Urine filtration membrane under a 4× objective, photographed by an automated digital microscope.
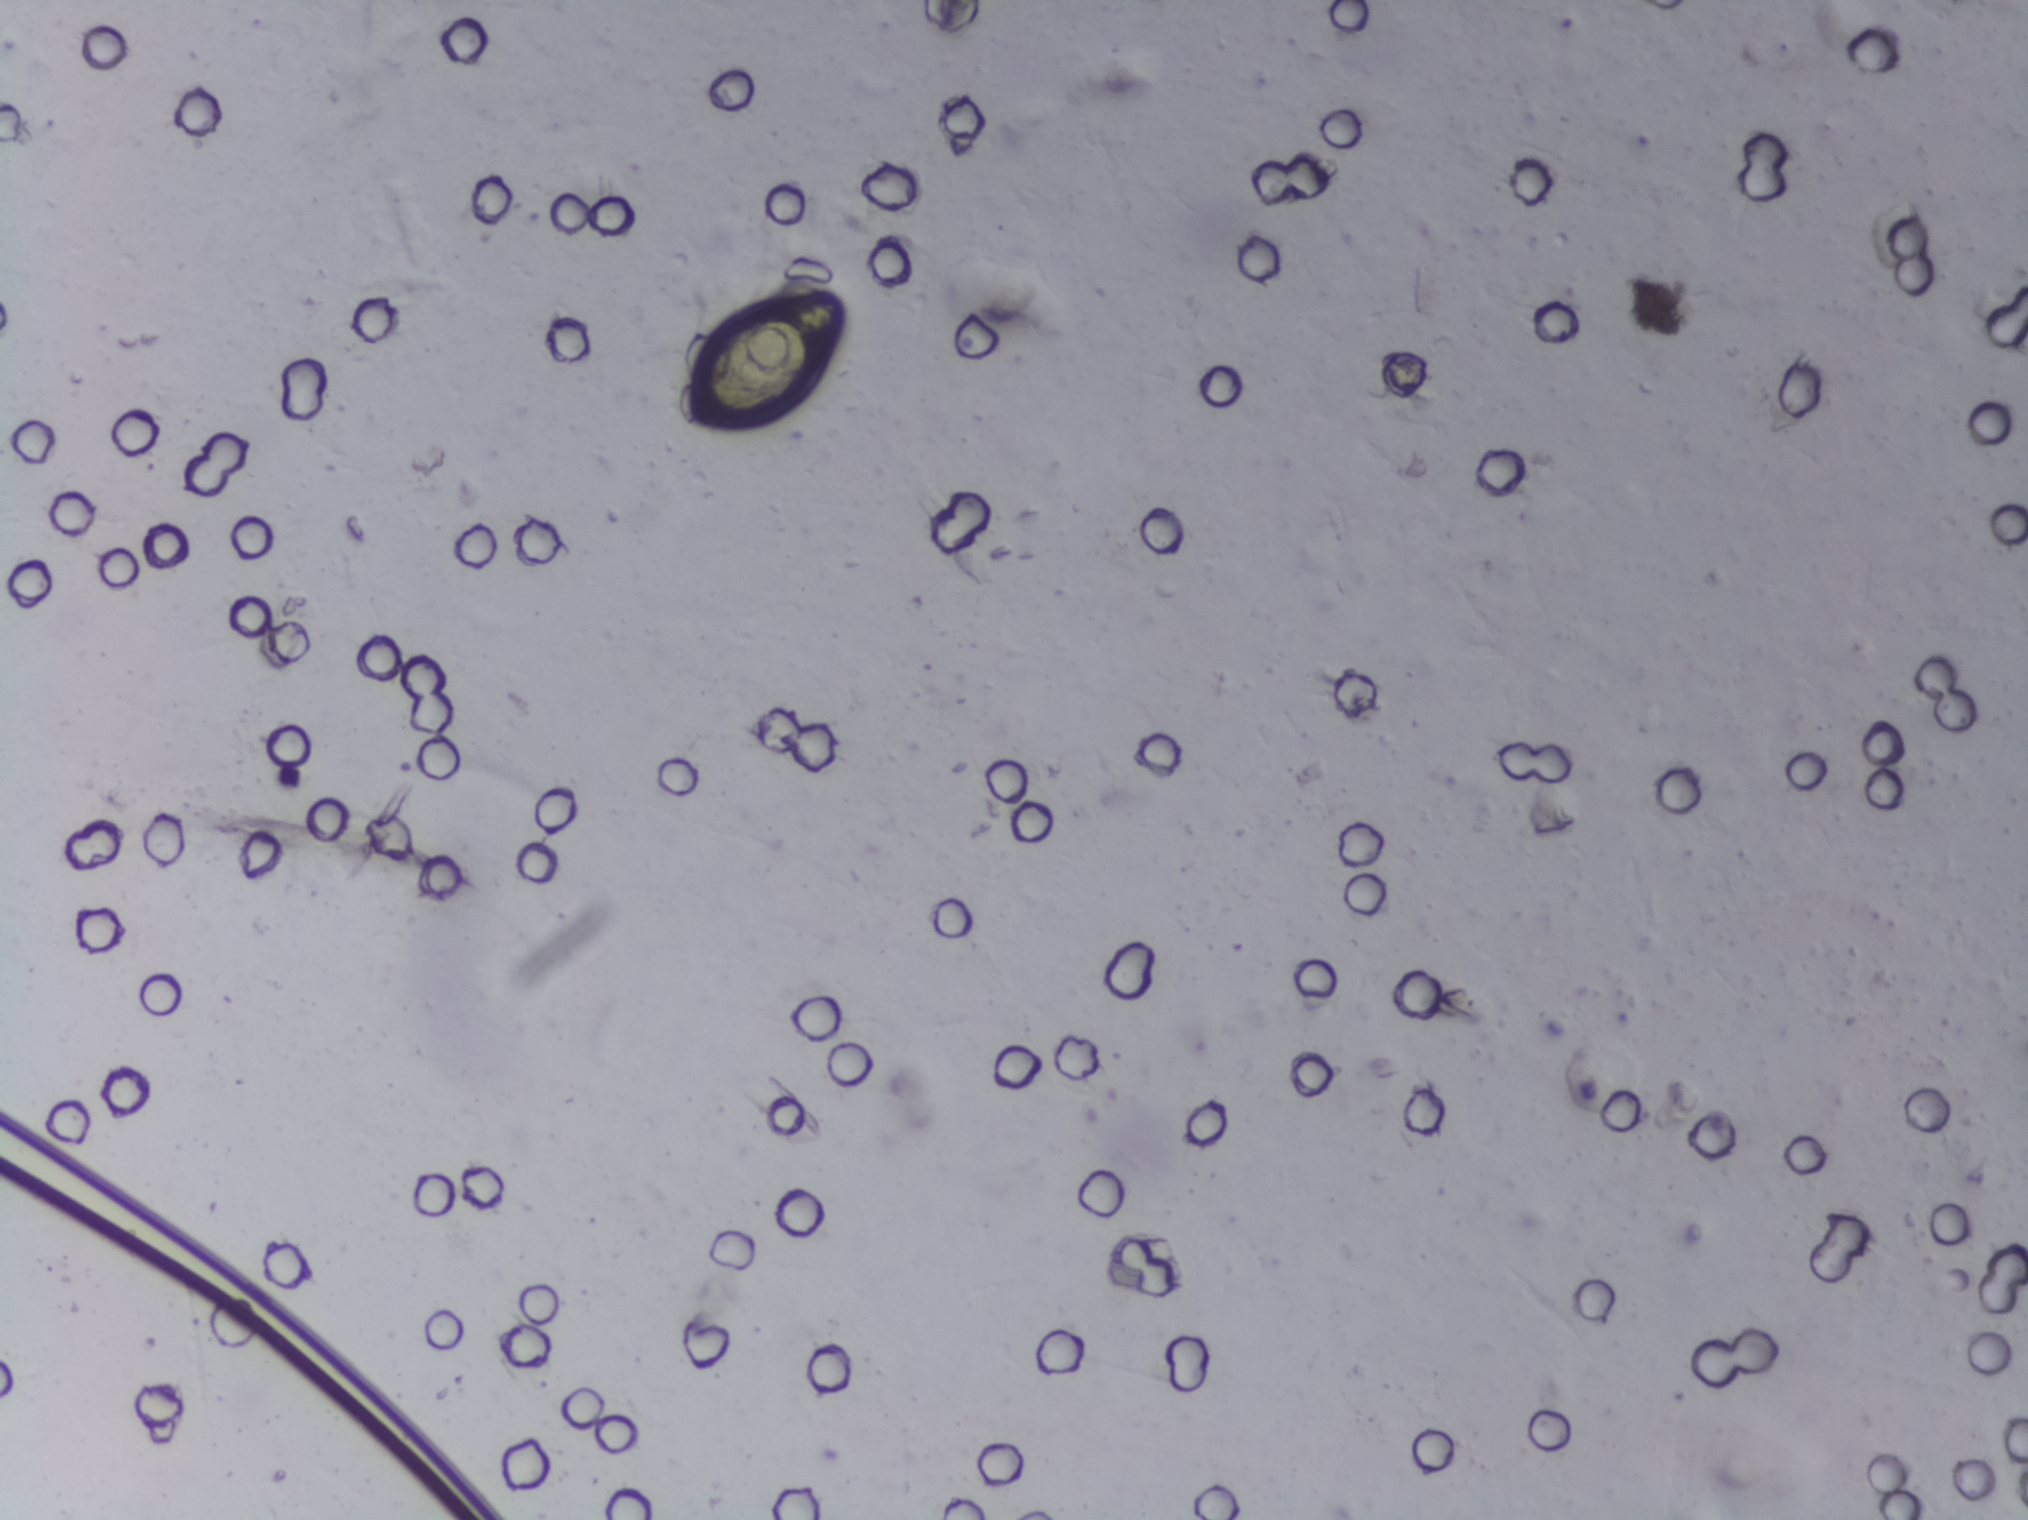
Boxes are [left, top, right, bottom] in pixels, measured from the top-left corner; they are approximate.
The expert annotation outlines Schistosoma eggs at [682, 291, 849, 429]. The marked pixels themselves, not the box around them, cover about 0.5% of the image. Eggs that touch can end up inside the same outlined area.